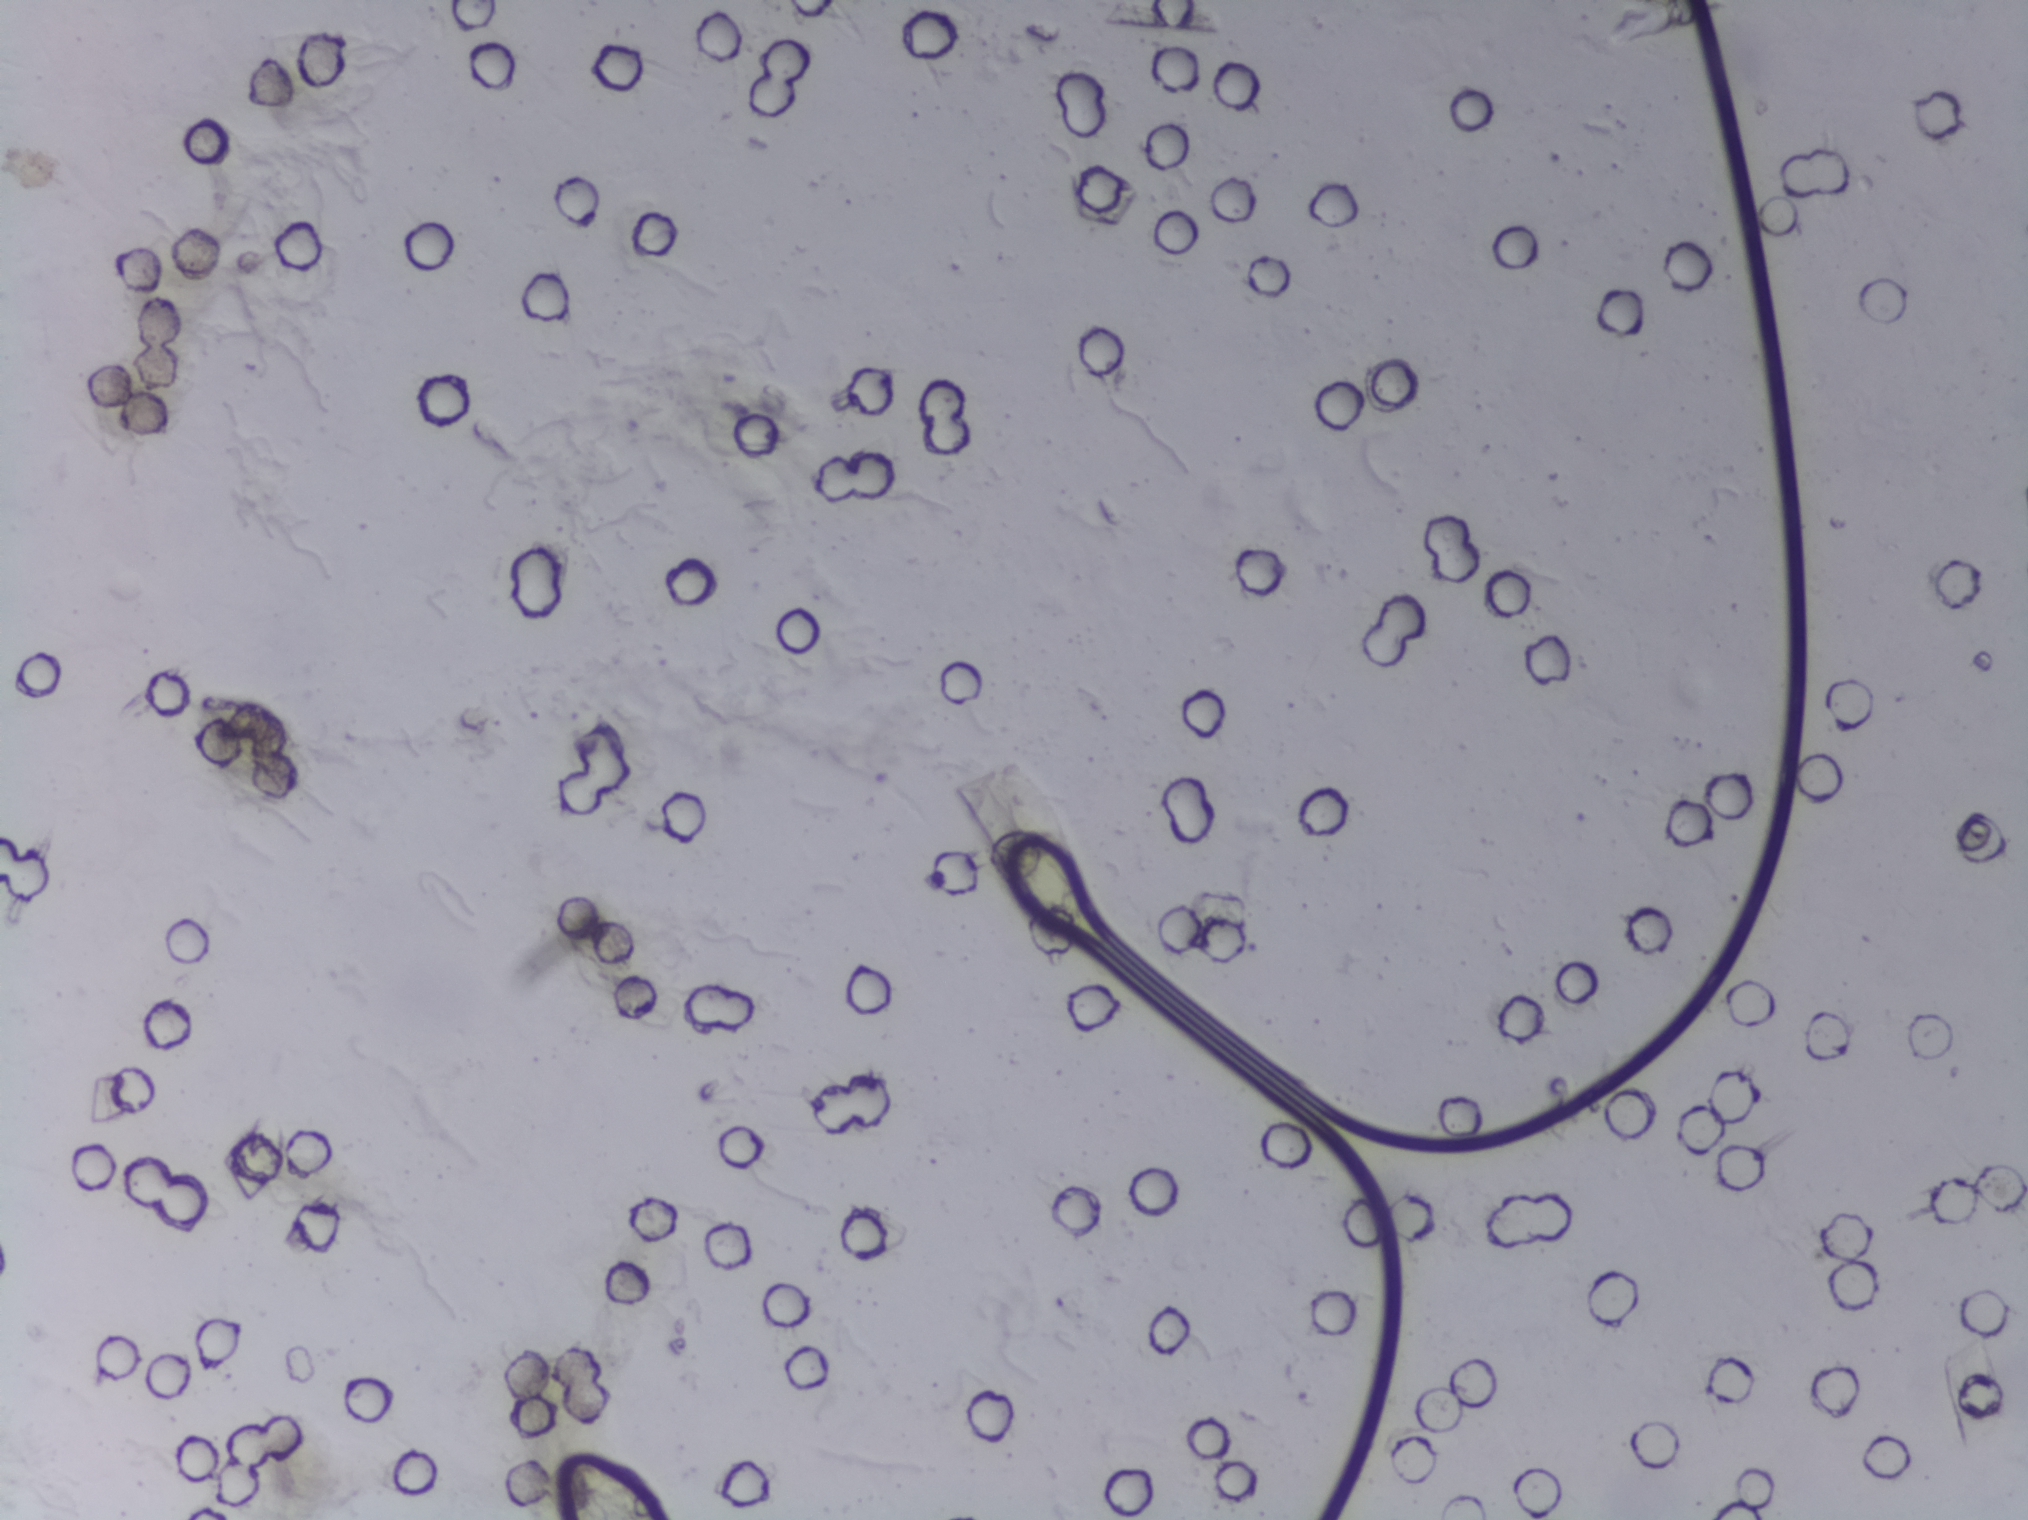
Urine filter membrane photographed through a 4× microscope objective.
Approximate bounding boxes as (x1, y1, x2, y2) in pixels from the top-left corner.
Outlined Schistosoma egg areas:
1. (565, 1461, 658, 1519) (reaching the bottom edge of the frame)
Eggs that touch can end up inside the same outlined area.